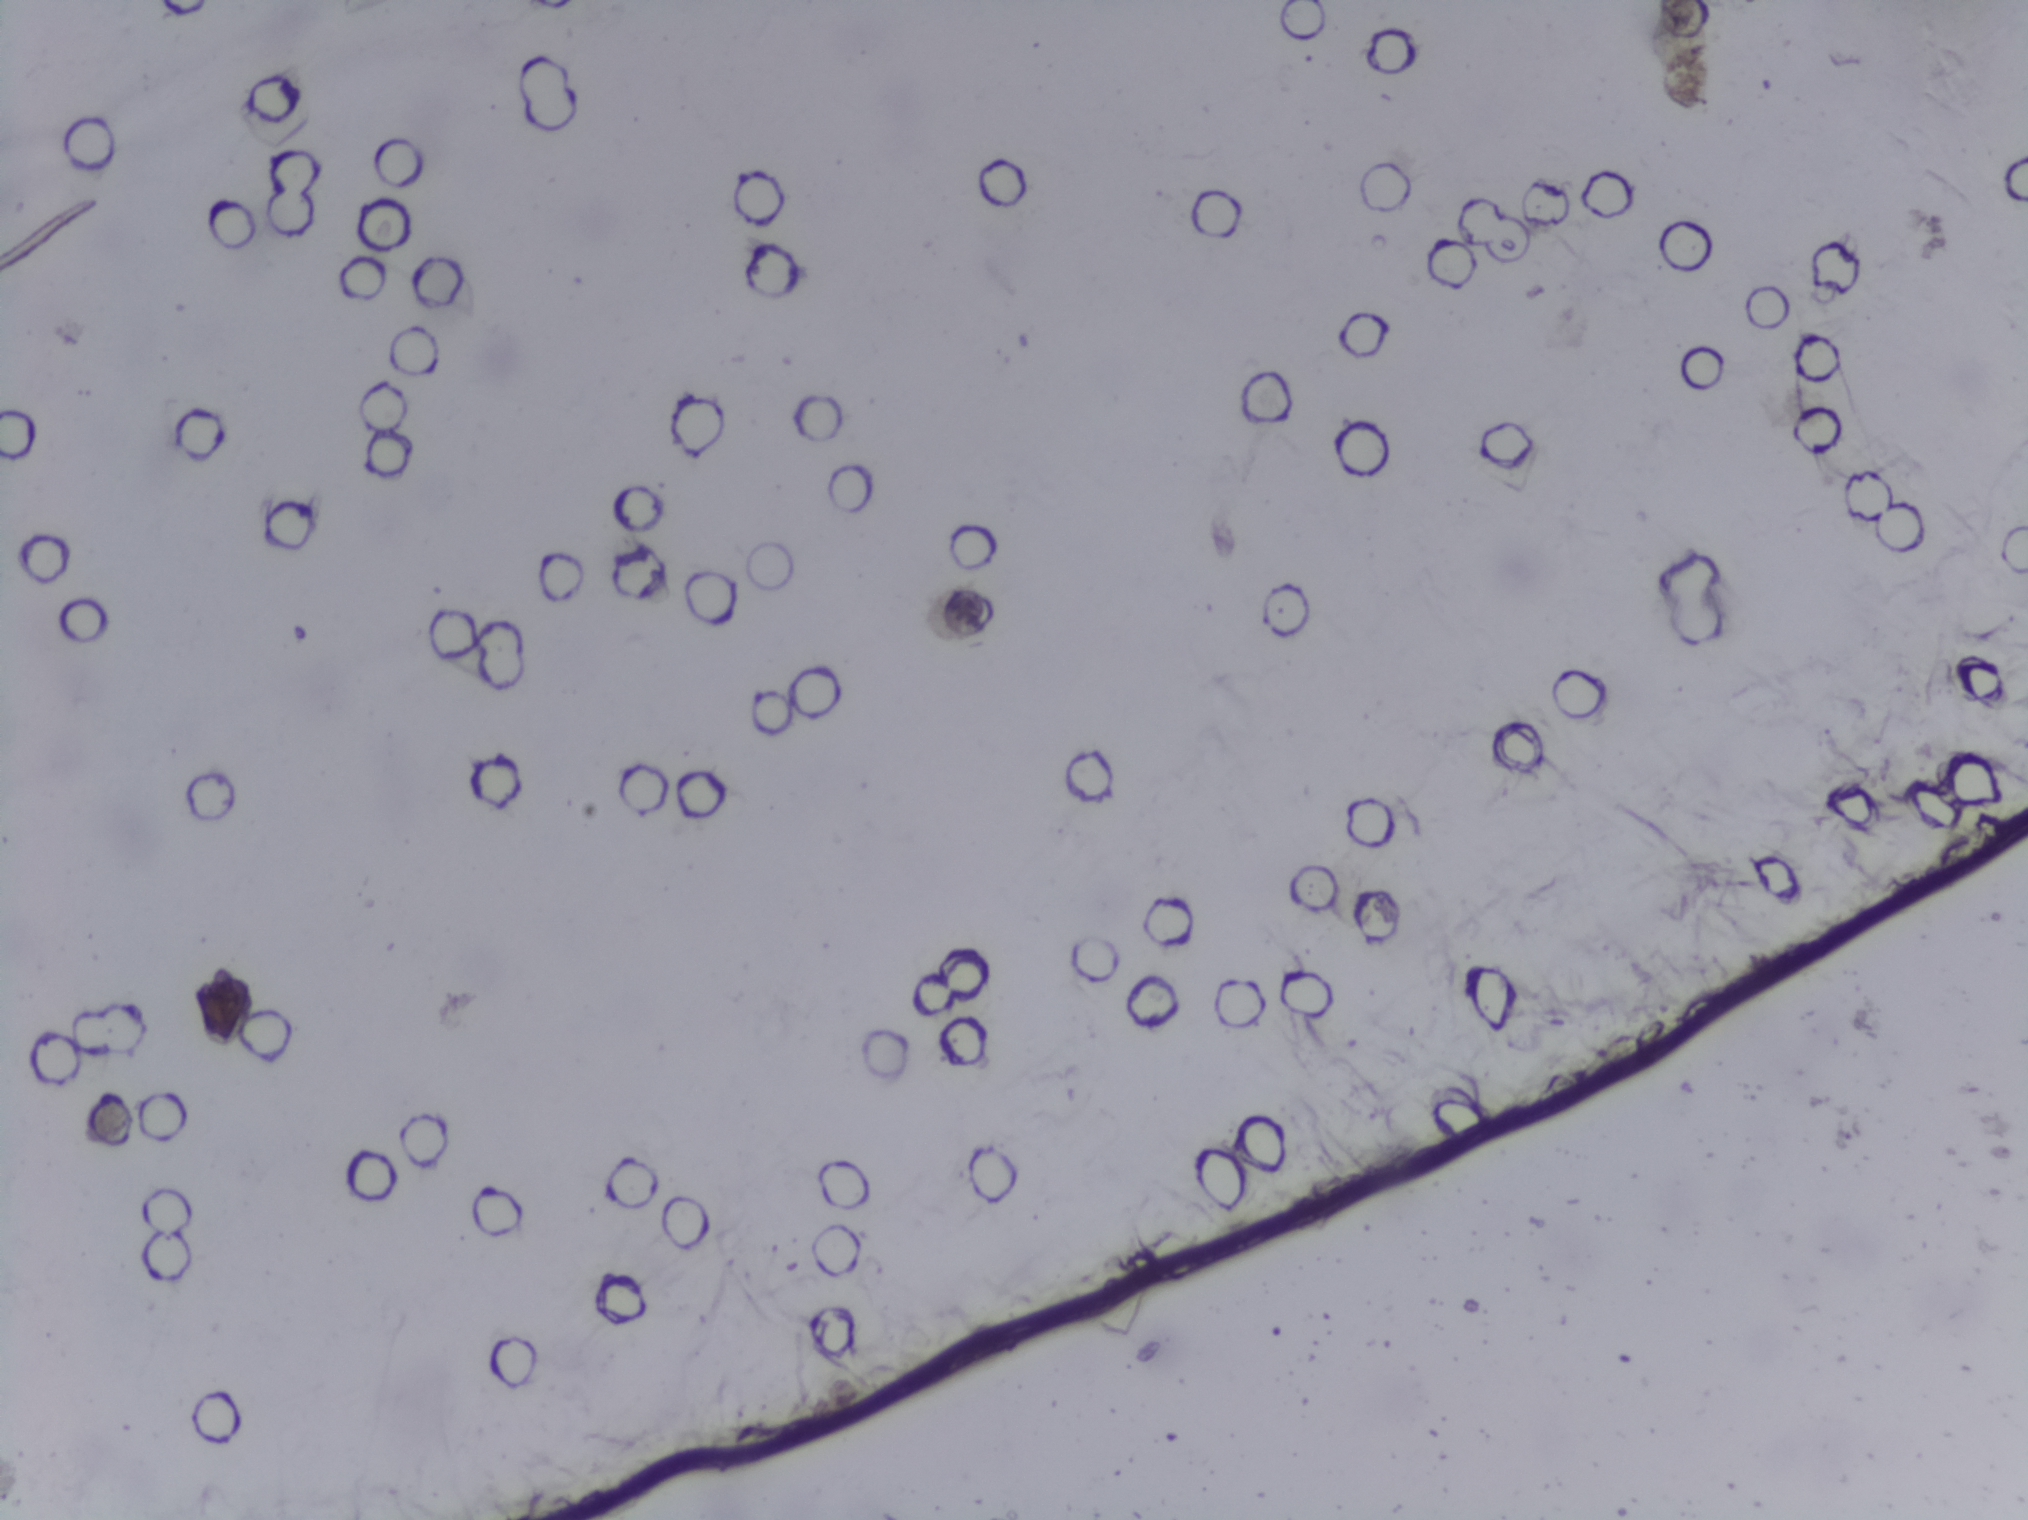
Photomicrograph of a urine filtration membrane, 4× objective.
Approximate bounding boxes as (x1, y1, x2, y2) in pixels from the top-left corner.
No area of this image was outlined as a Schistosoma egg.